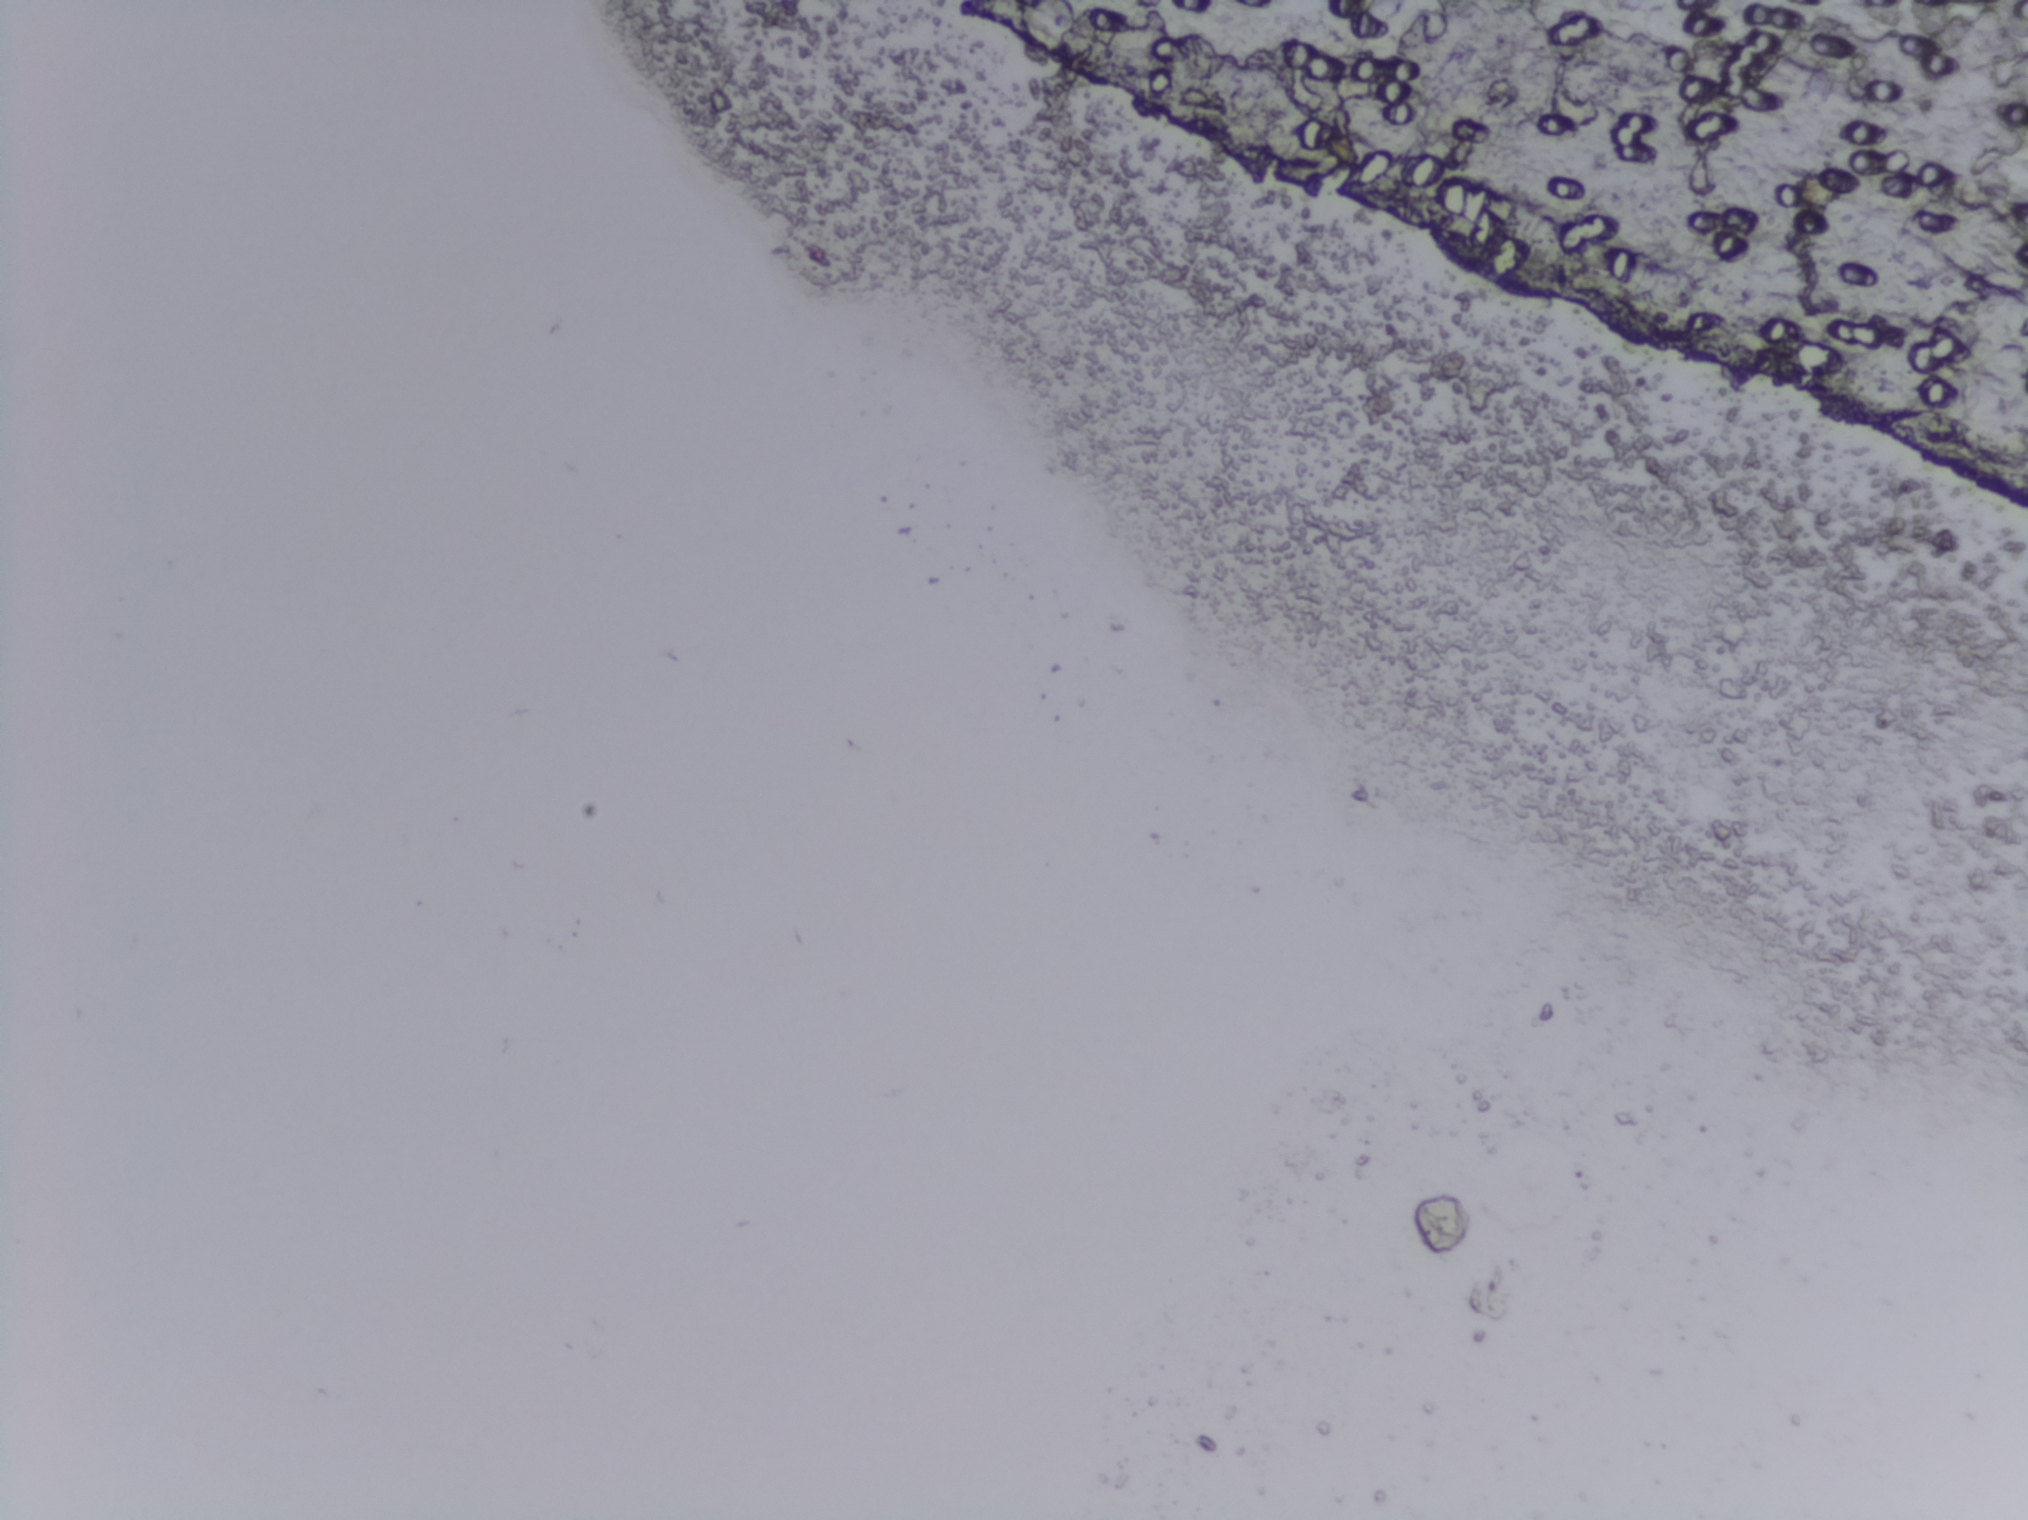
Photograph from an automated digital microscope: urine filter membrane, 4× objective.
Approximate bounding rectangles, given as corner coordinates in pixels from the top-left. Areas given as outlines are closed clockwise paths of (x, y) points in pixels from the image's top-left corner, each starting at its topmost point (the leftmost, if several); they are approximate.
The expert annotation marks no Schistosoma egg in this field of view.